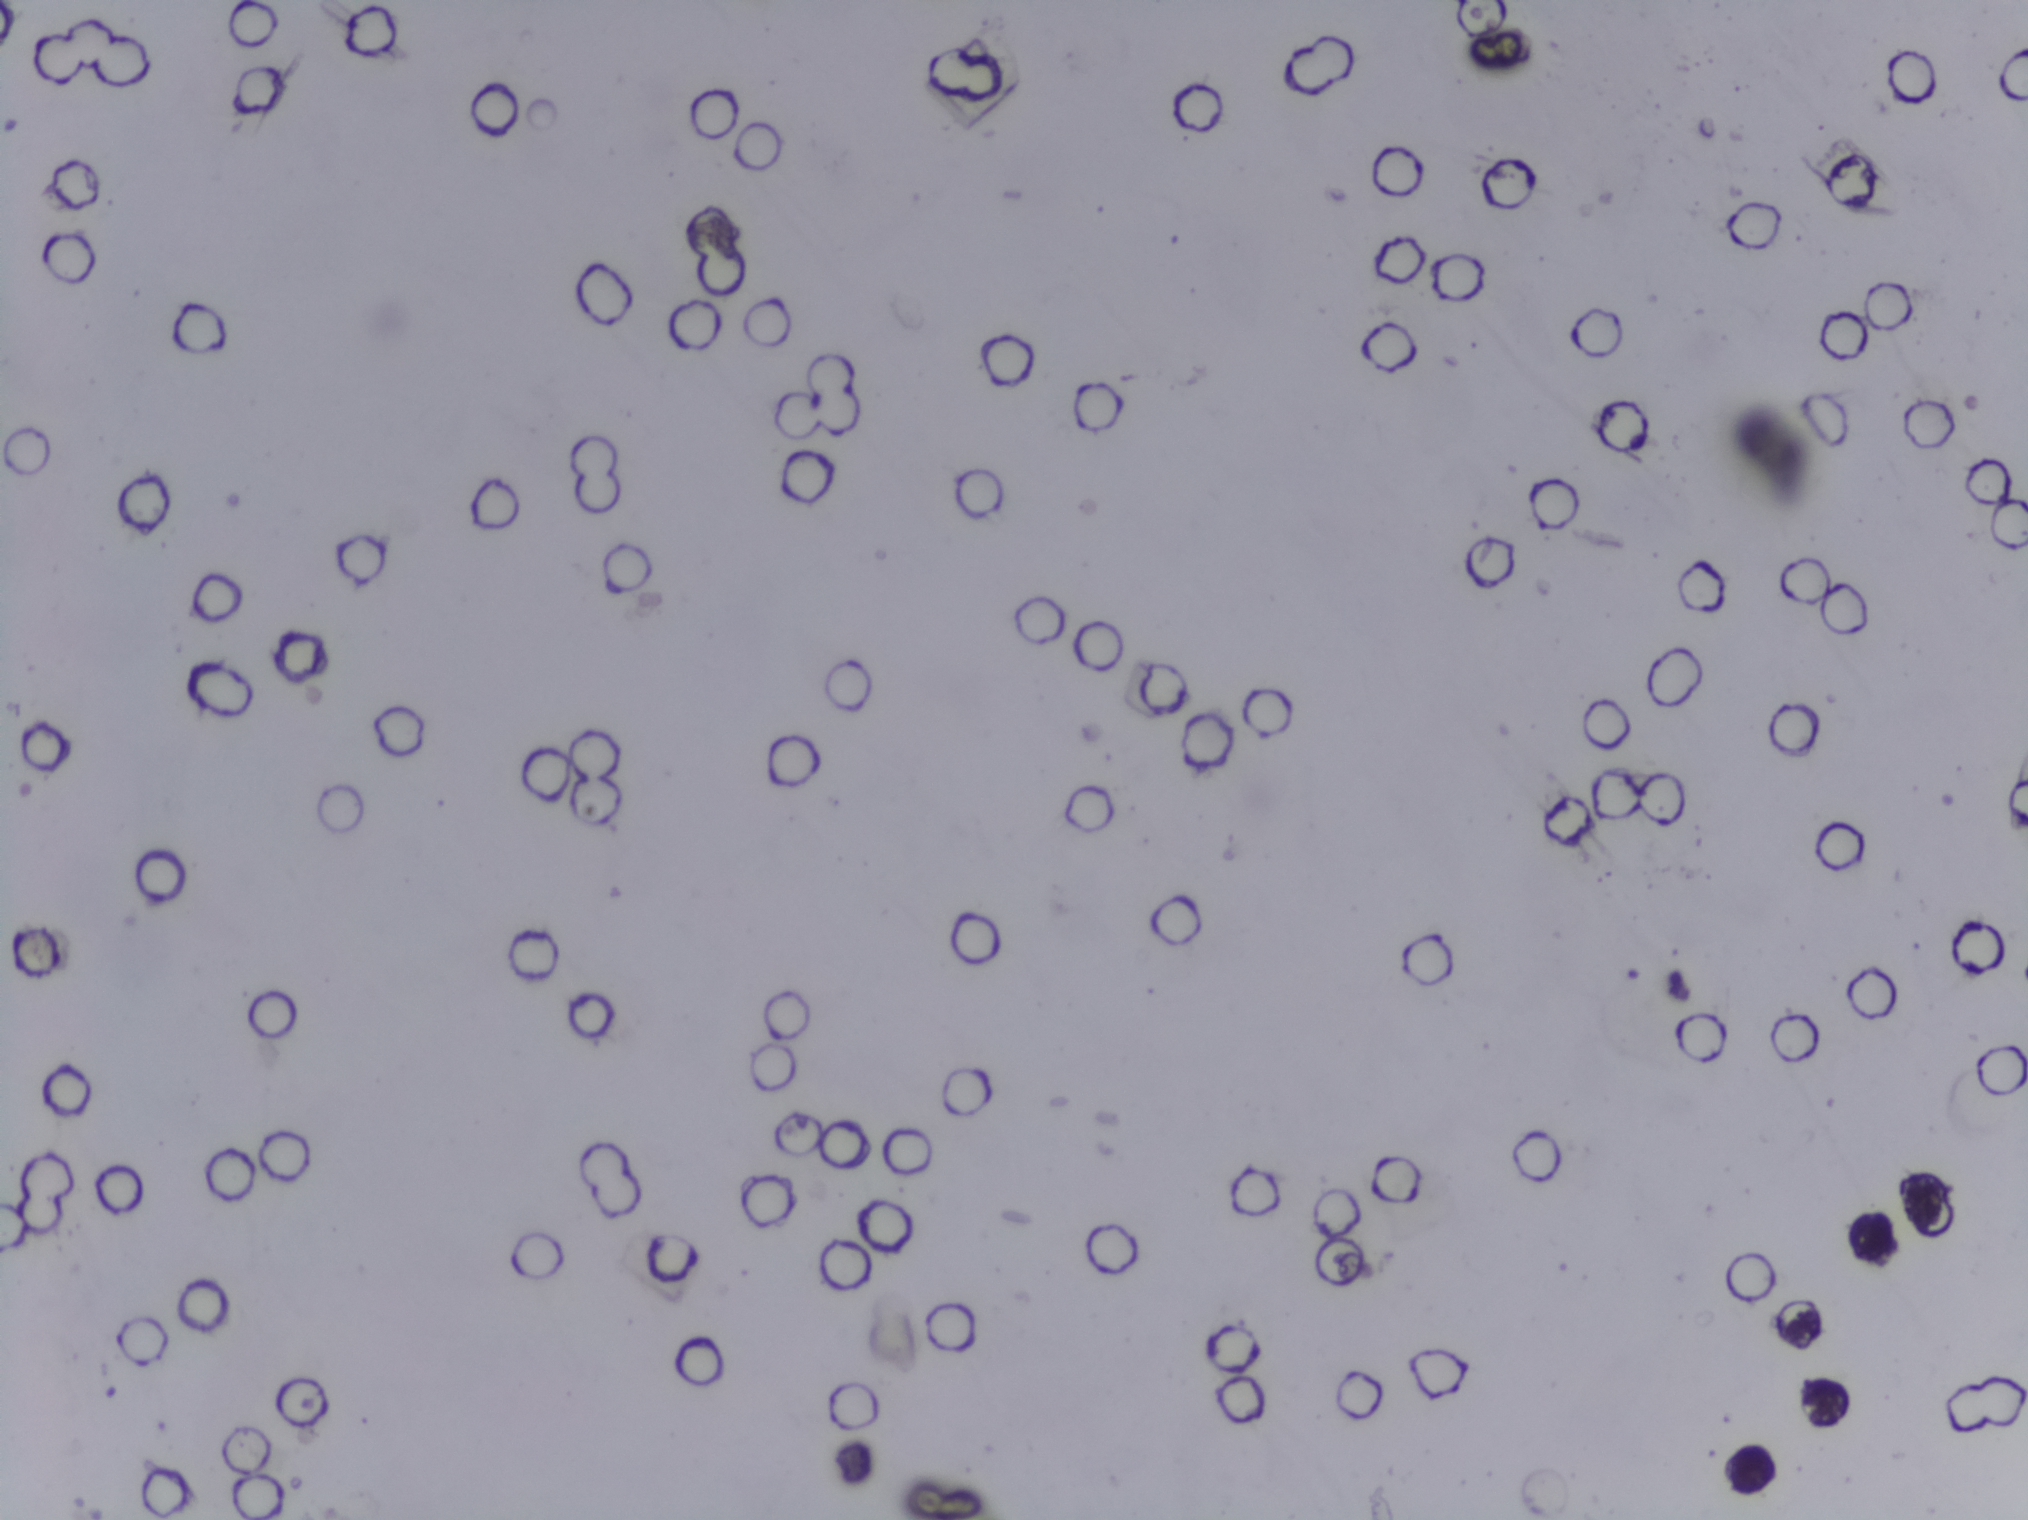
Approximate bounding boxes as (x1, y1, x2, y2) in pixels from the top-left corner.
No Schistosoma egg is outlined in this image's expert annotation.
Photomicrograph of a urine filtration membrane, 4× objective.